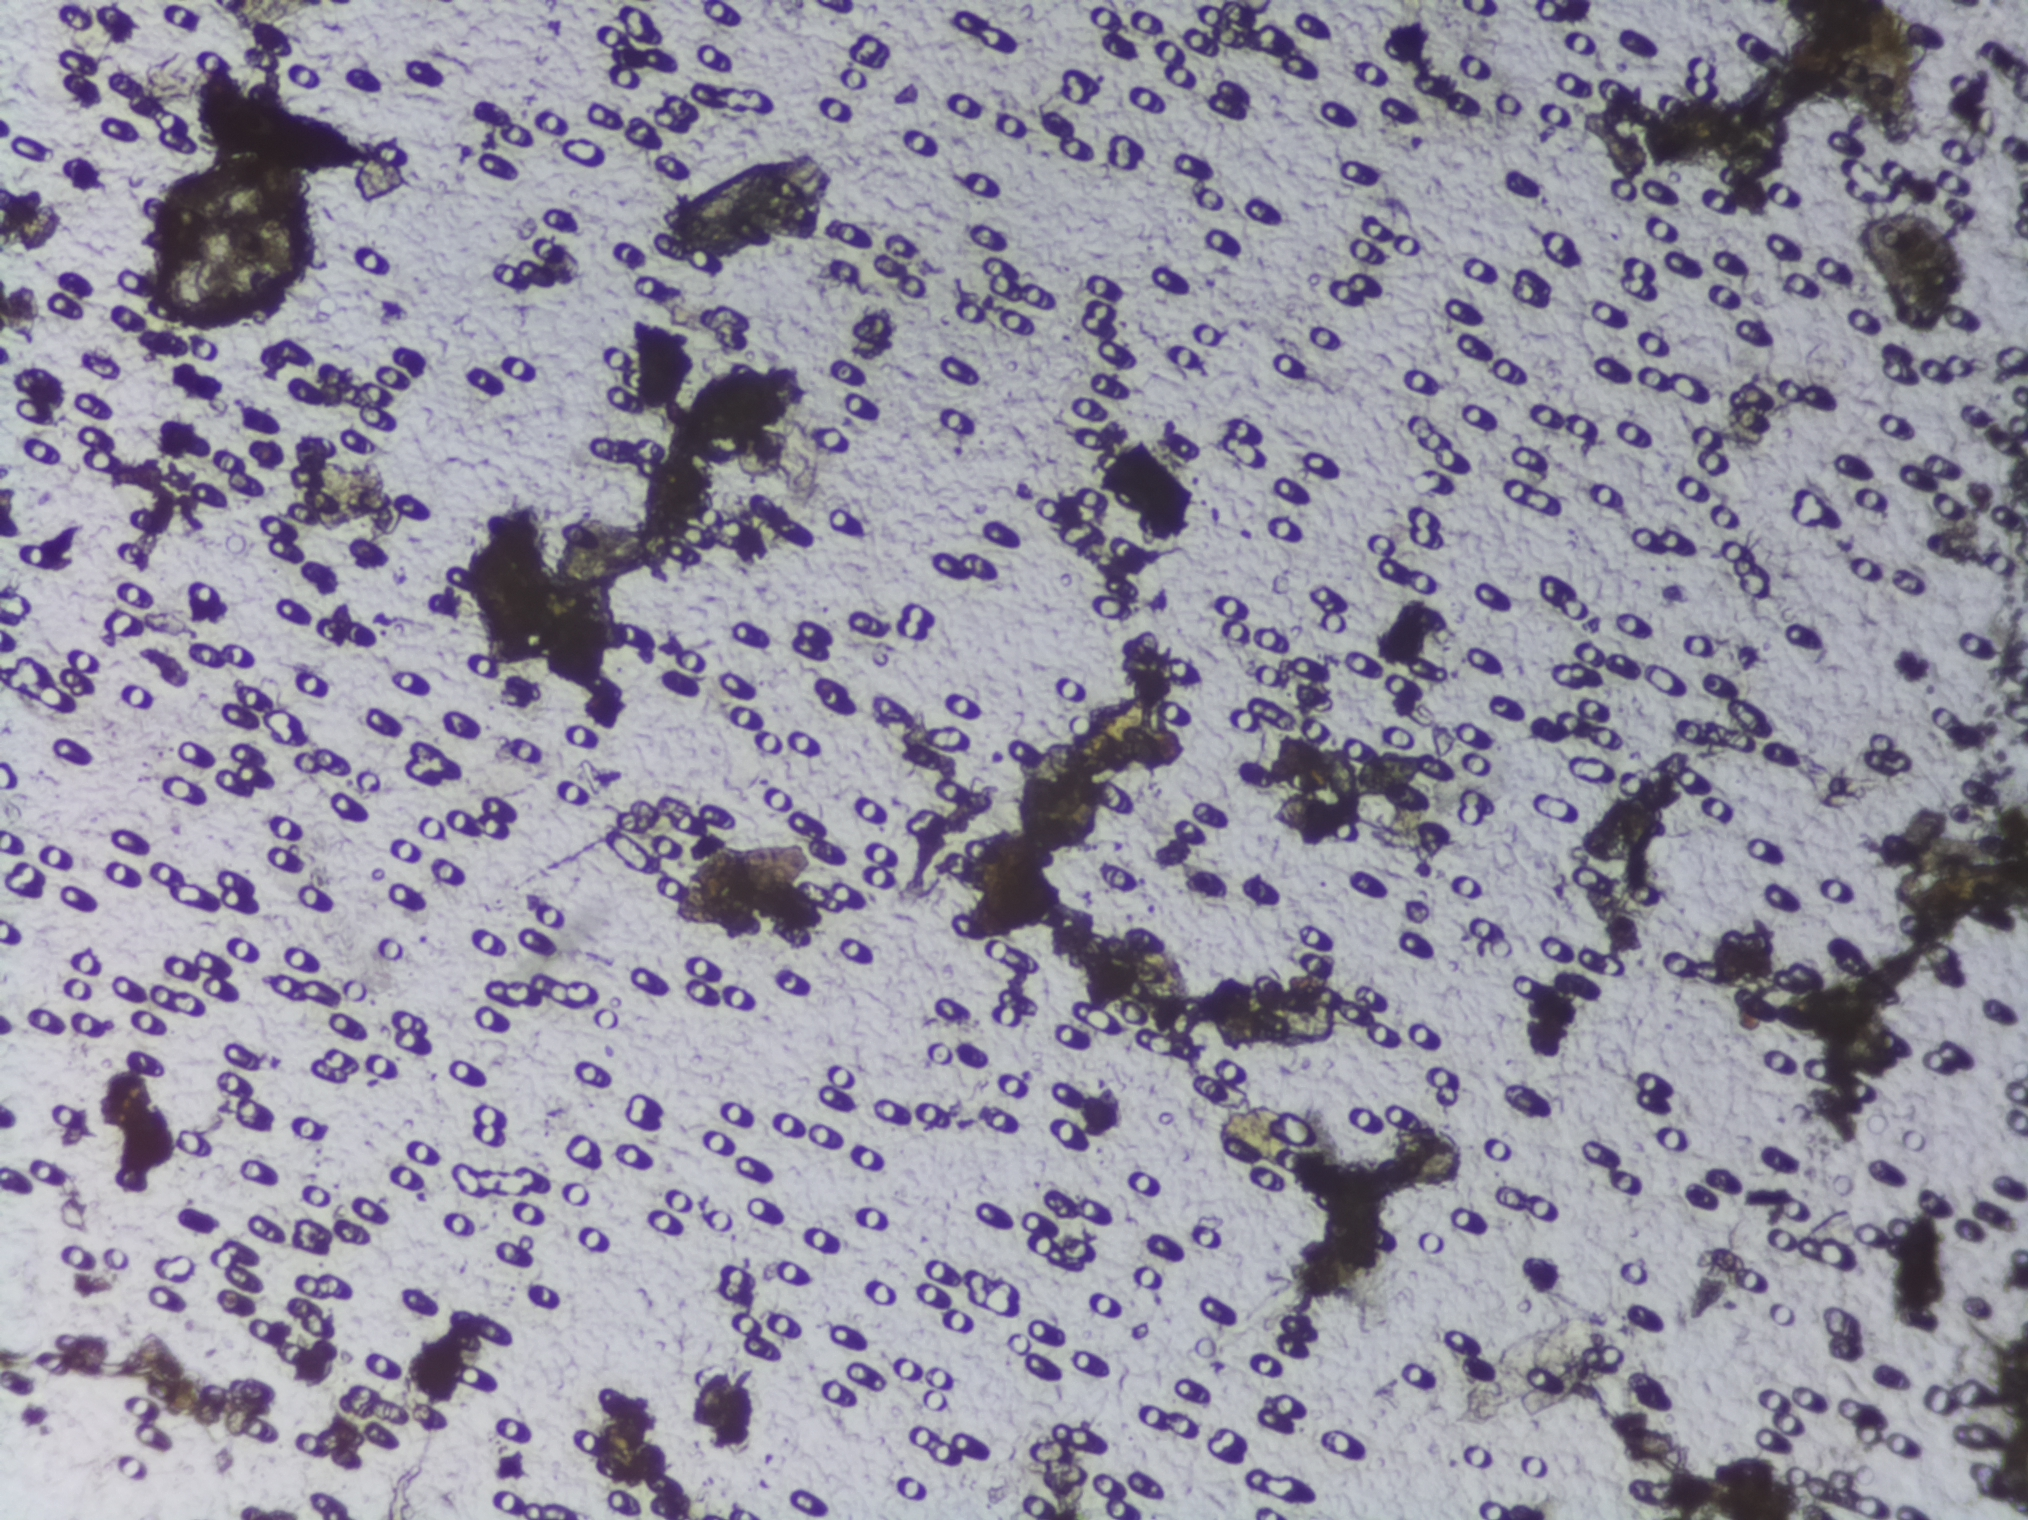
Photograph from an automated digital microscope: urine filter membrane, 4× objective.
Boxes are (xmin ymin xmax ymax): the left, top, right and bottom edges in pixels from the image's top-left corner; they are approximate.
One area of this image is outlined as Schistosoma eggs: (xmin=1355 ymin=751 xmax=1433 ymax=799). An outlined area can hold more than one egg.